Urine filtration membrane under a 4× objective, photographed by an automated digital microscope.
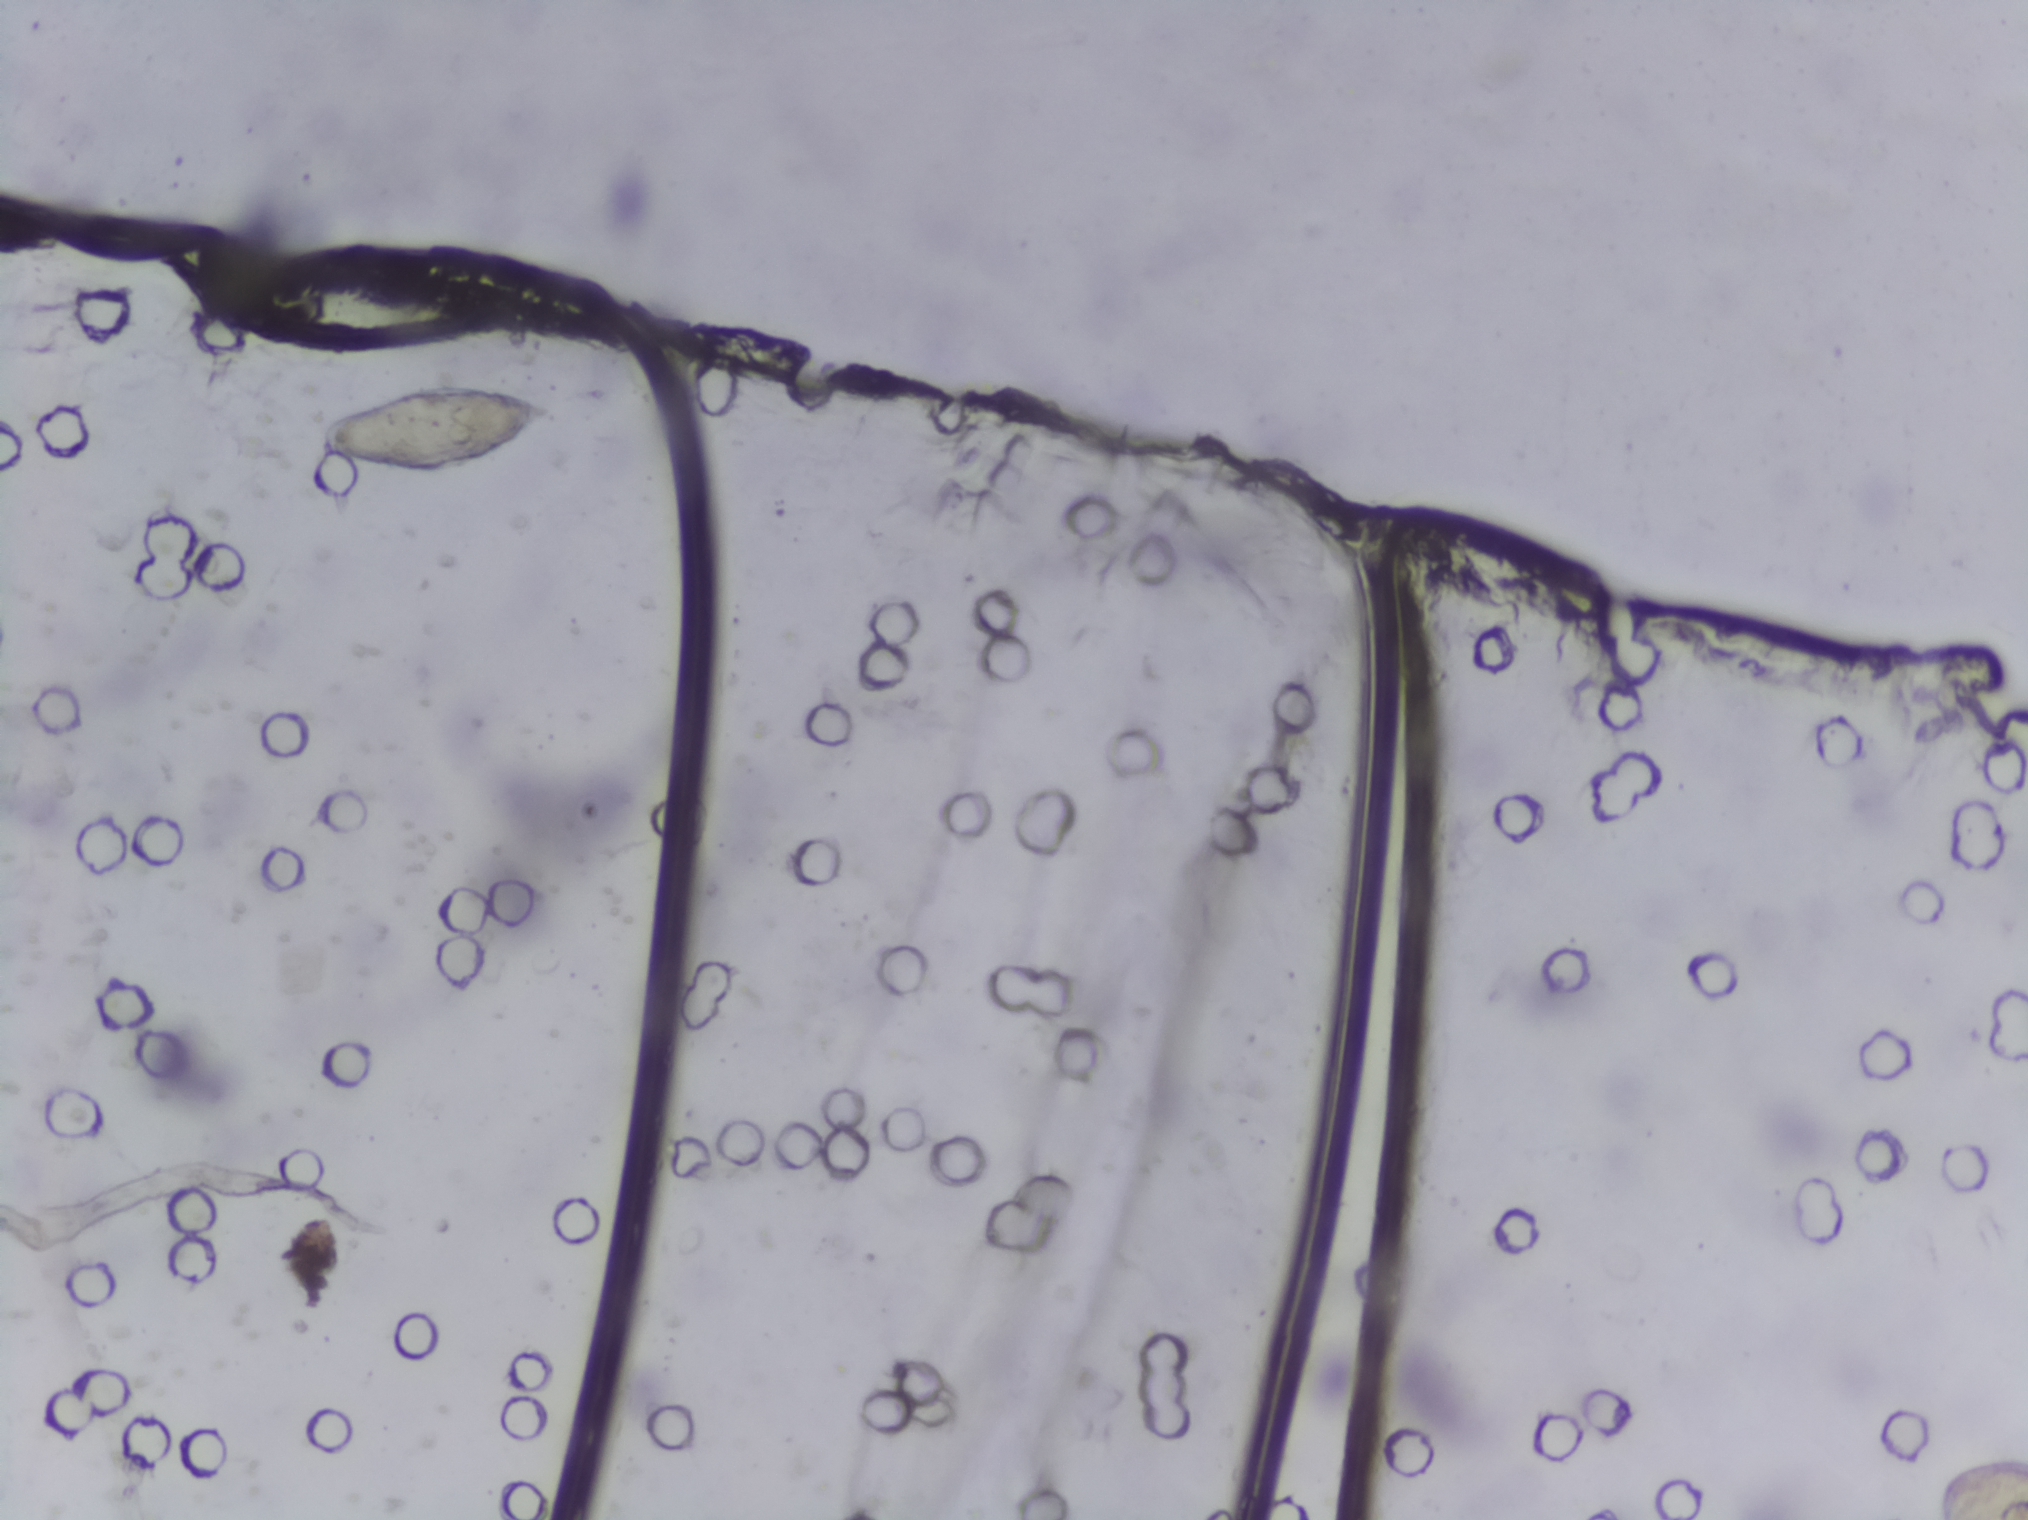
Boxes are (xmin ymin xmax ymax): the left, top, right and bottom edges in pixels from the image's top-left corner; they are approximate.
The expert annotation outlines Schistosoma eggs at (xmin=316 ymin=383 xmax=558 ymax=478). Eggs that touch can end up inside the same outlined area.